Urine filter membrane photographed through a 4× microscope objective.
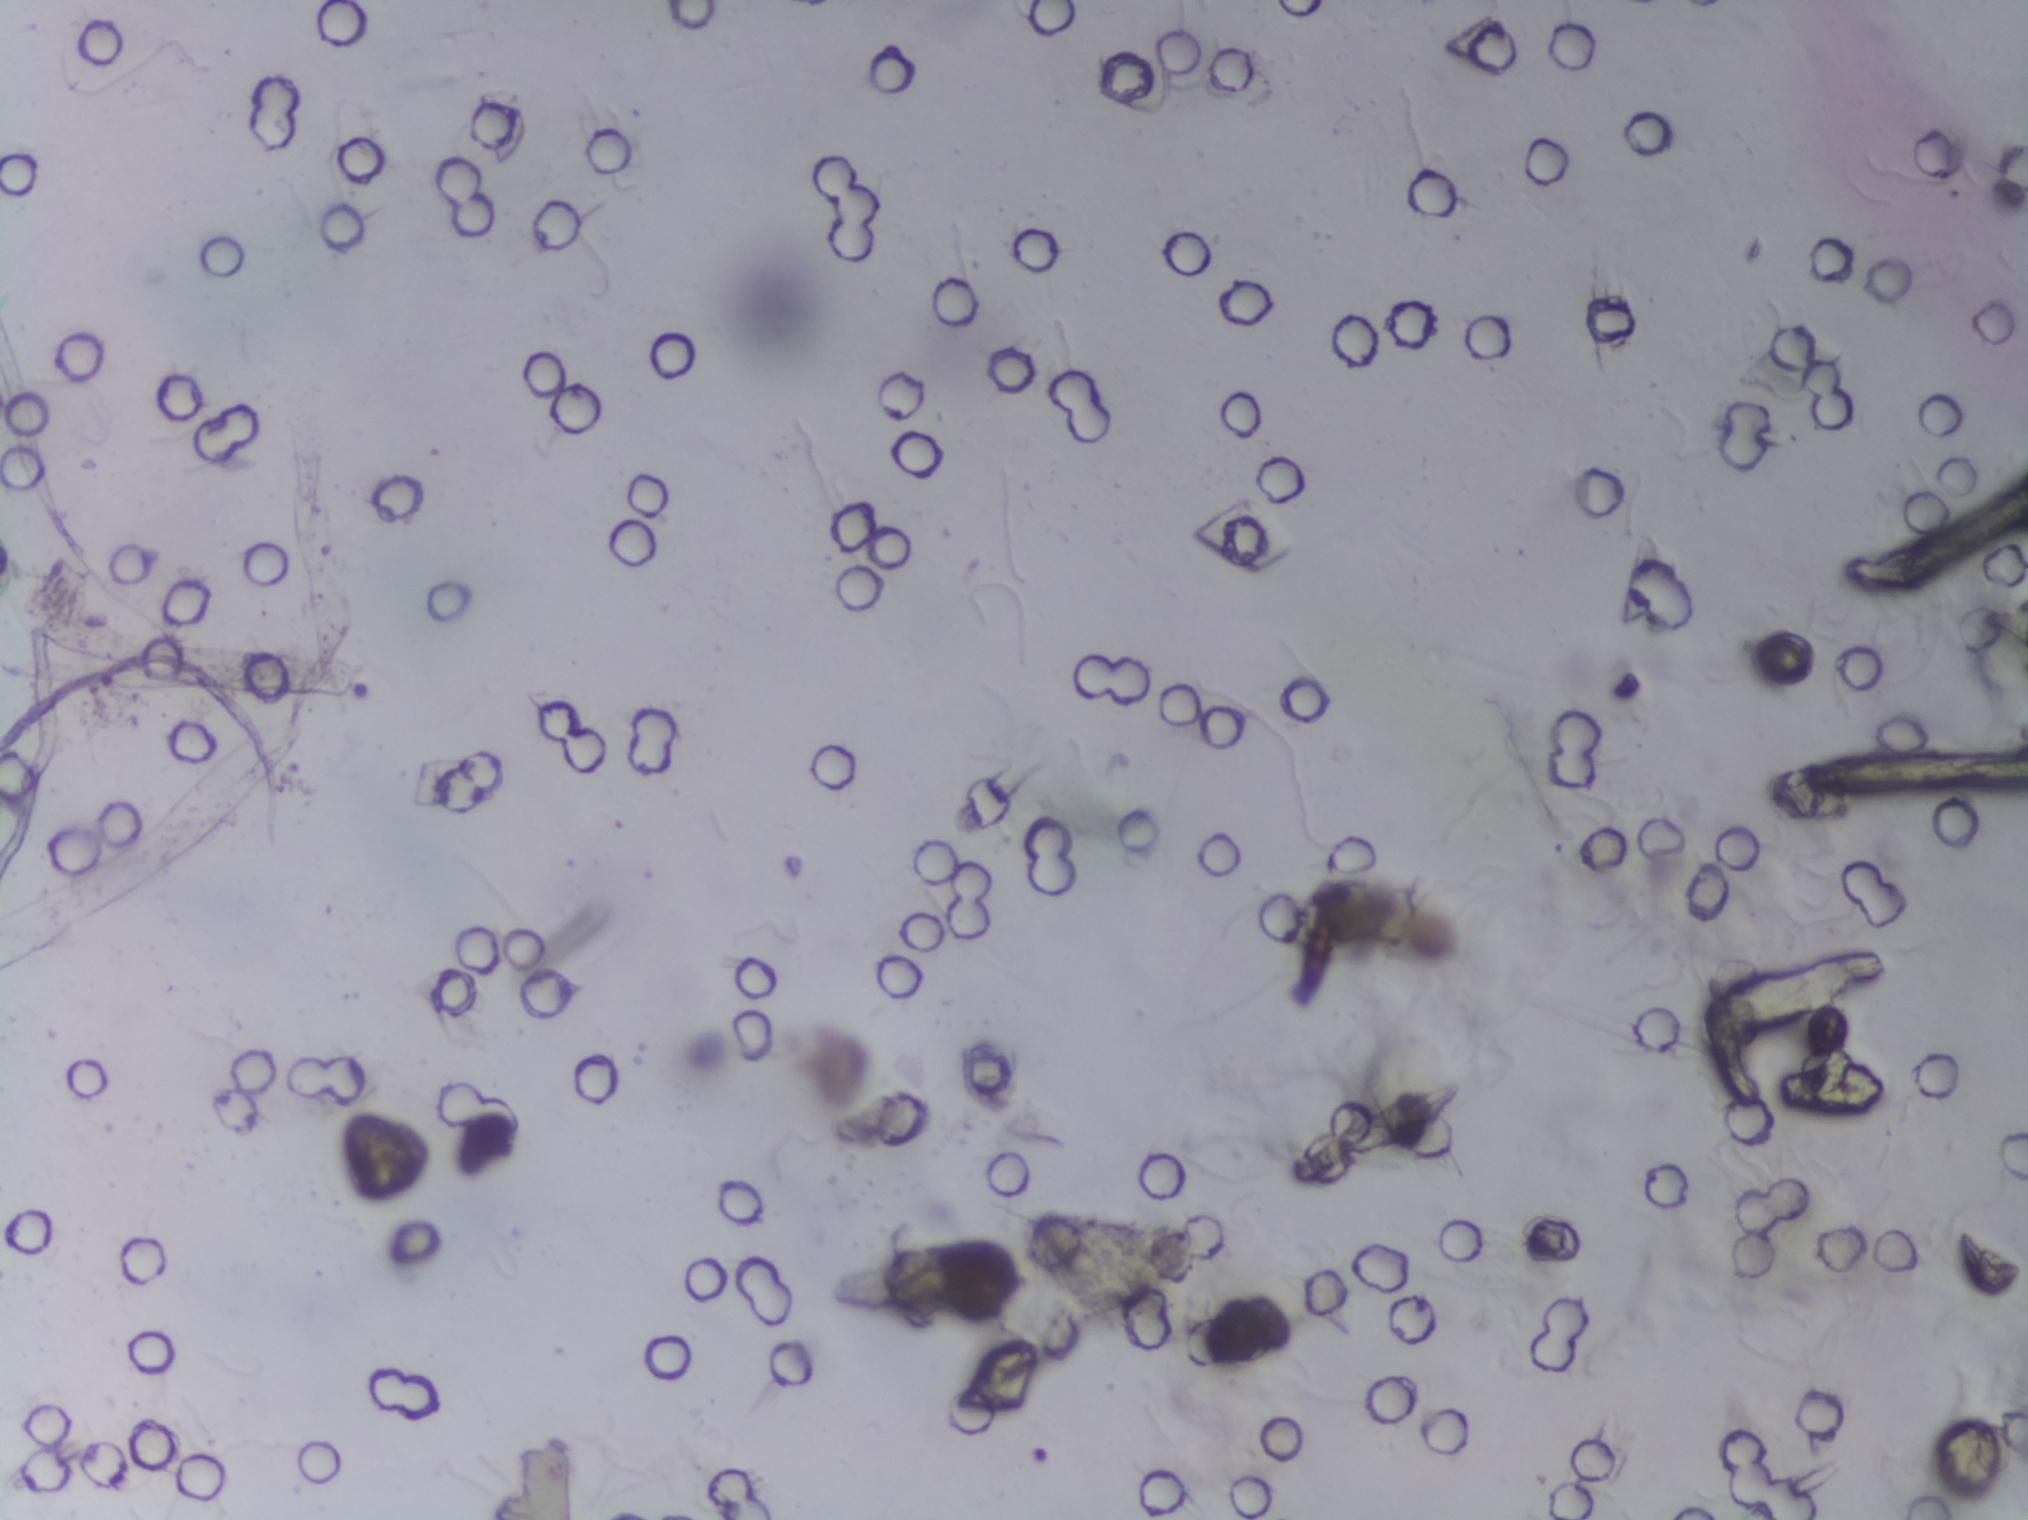
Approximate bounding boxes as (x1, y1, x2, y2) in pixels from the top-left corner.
The expert annotation marks no Schistosoma egg in this field of view.